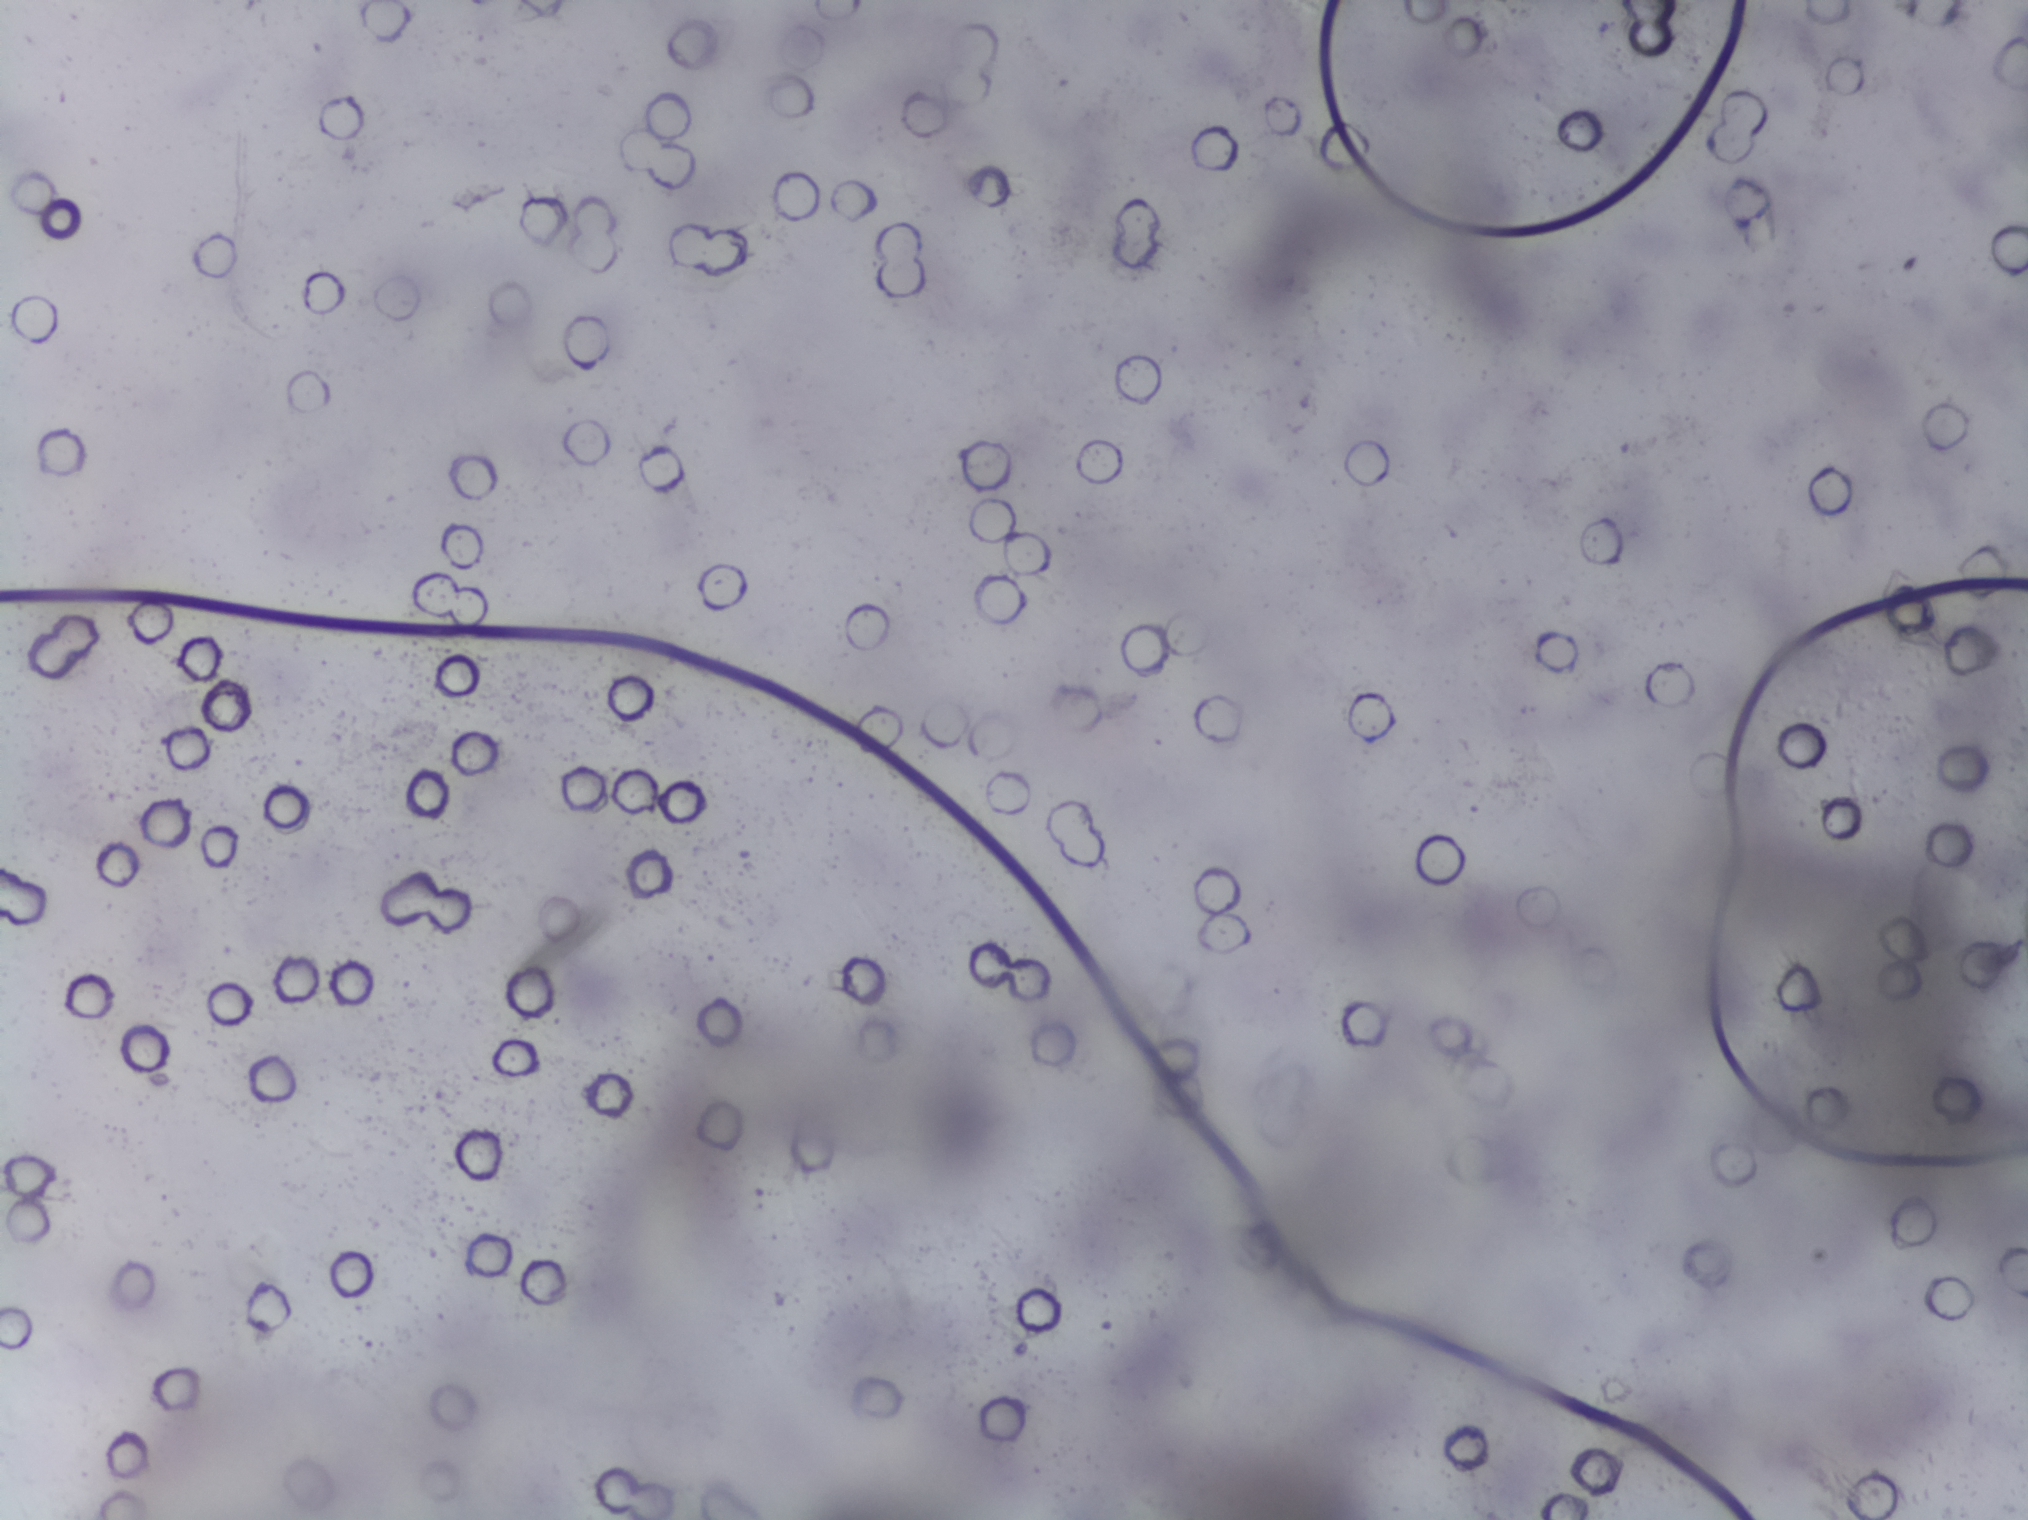
Photomicrograph of a urine filtration membrane, 4× objective.
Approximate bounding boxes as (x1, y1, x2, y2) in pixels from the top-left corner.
No area of this image was outlined as a Schistosoma egg.